One field of view of a urine filter membrane, 4× objective, 2028 × 1520 pixels.
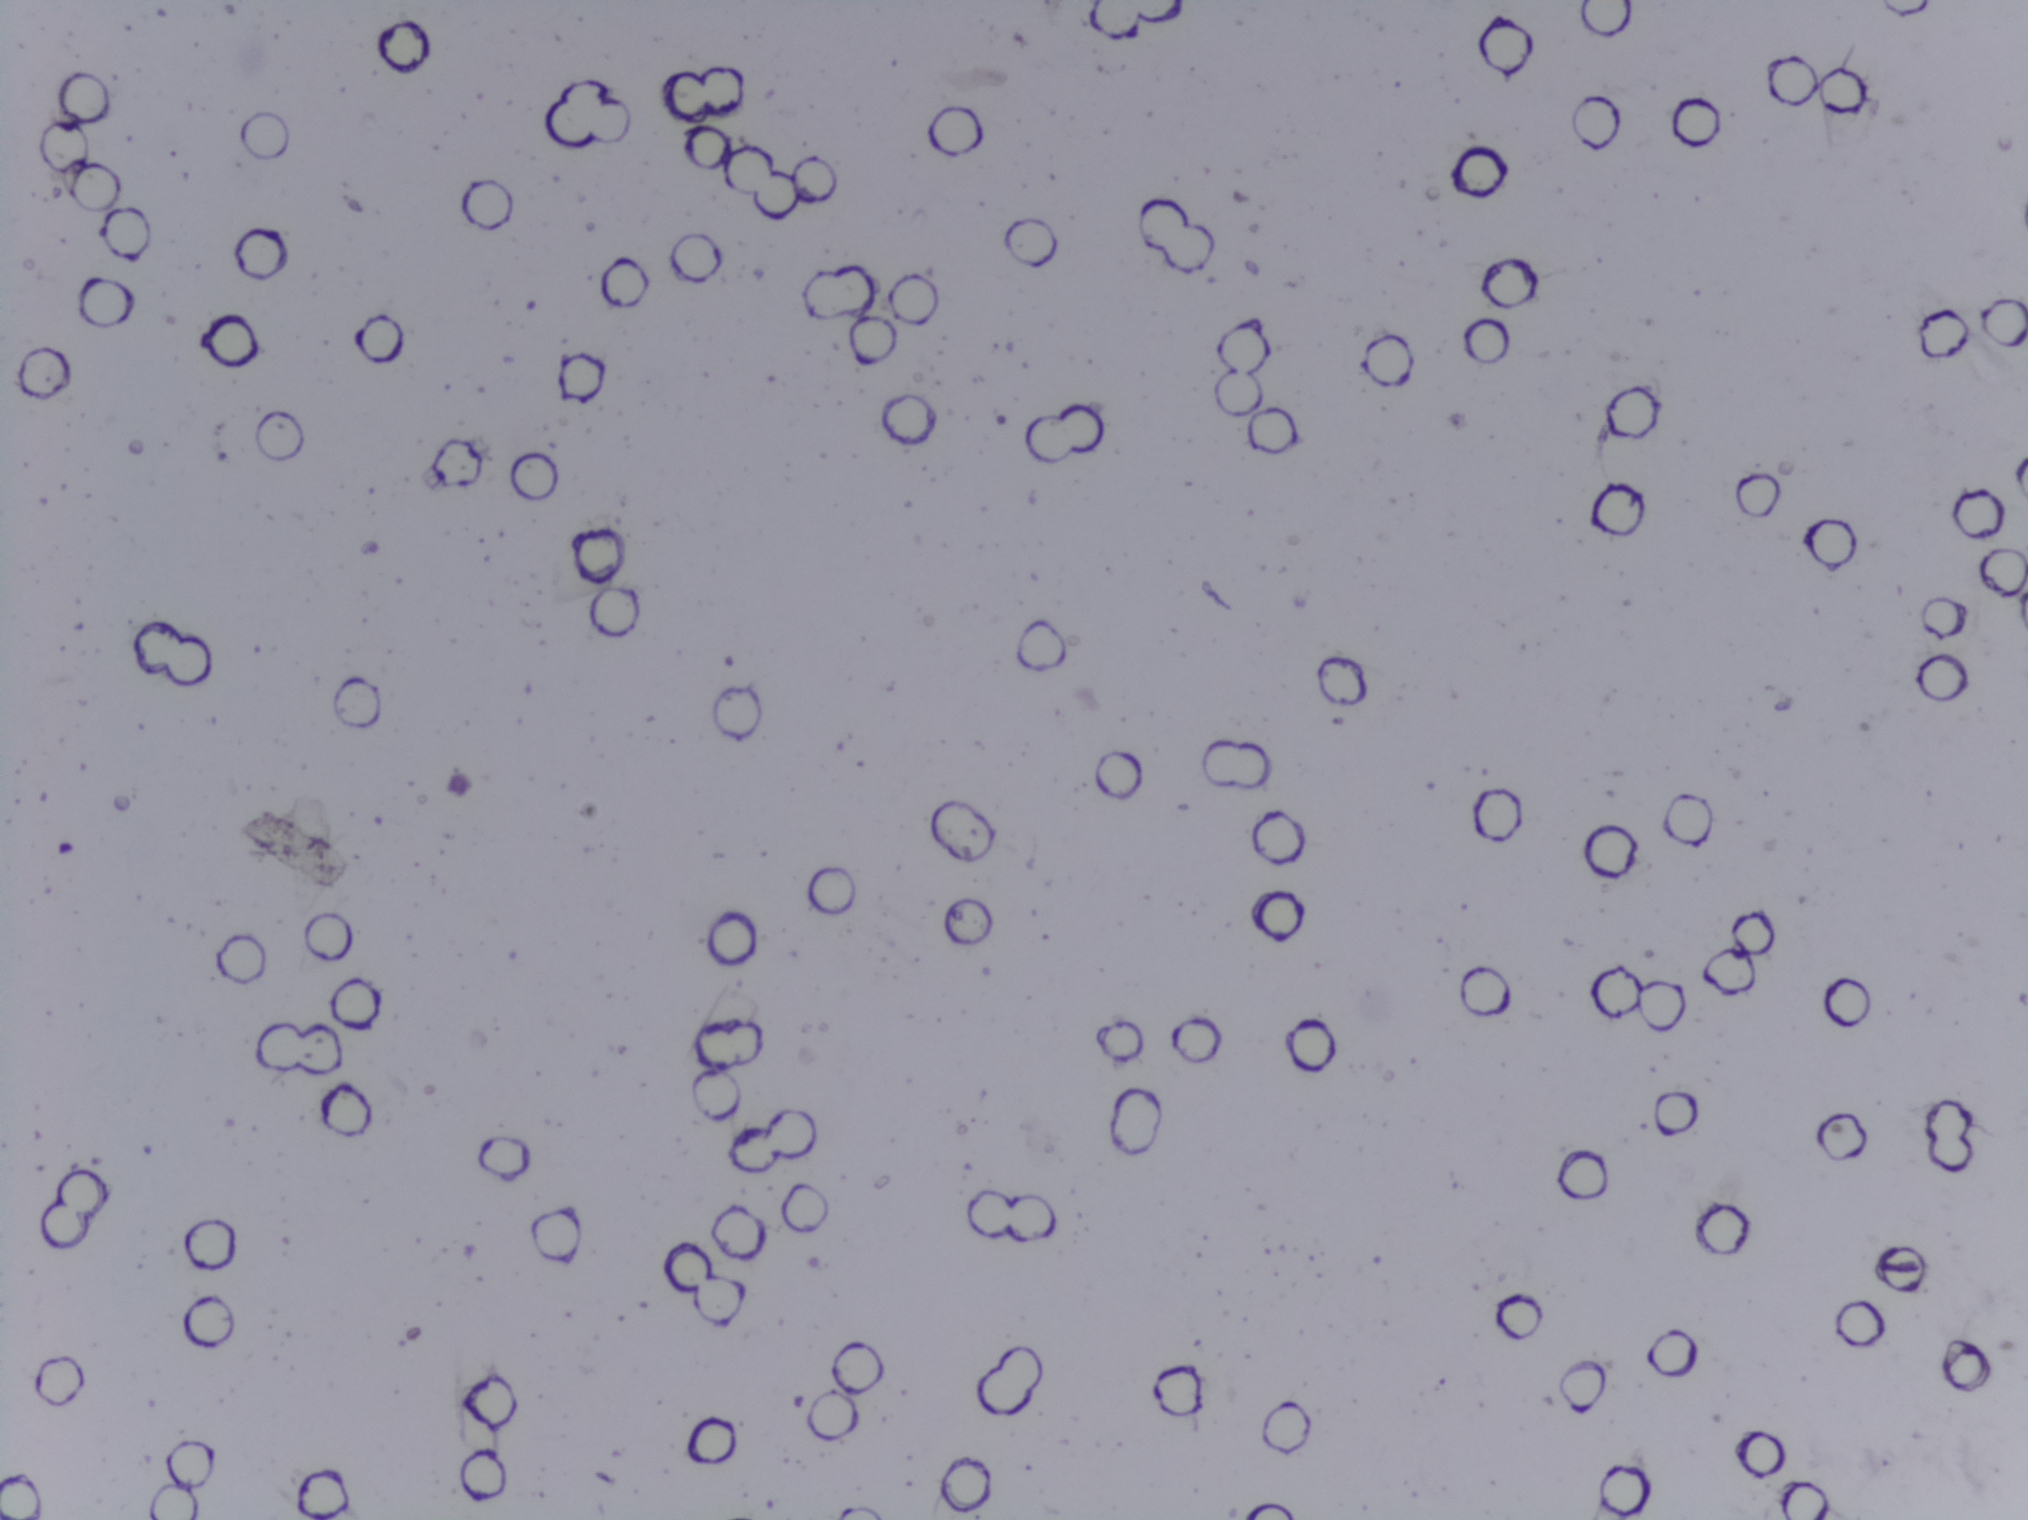
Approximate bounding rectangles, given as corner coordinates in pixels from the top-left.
No area of this image was outlined as a Schistosoma egg.